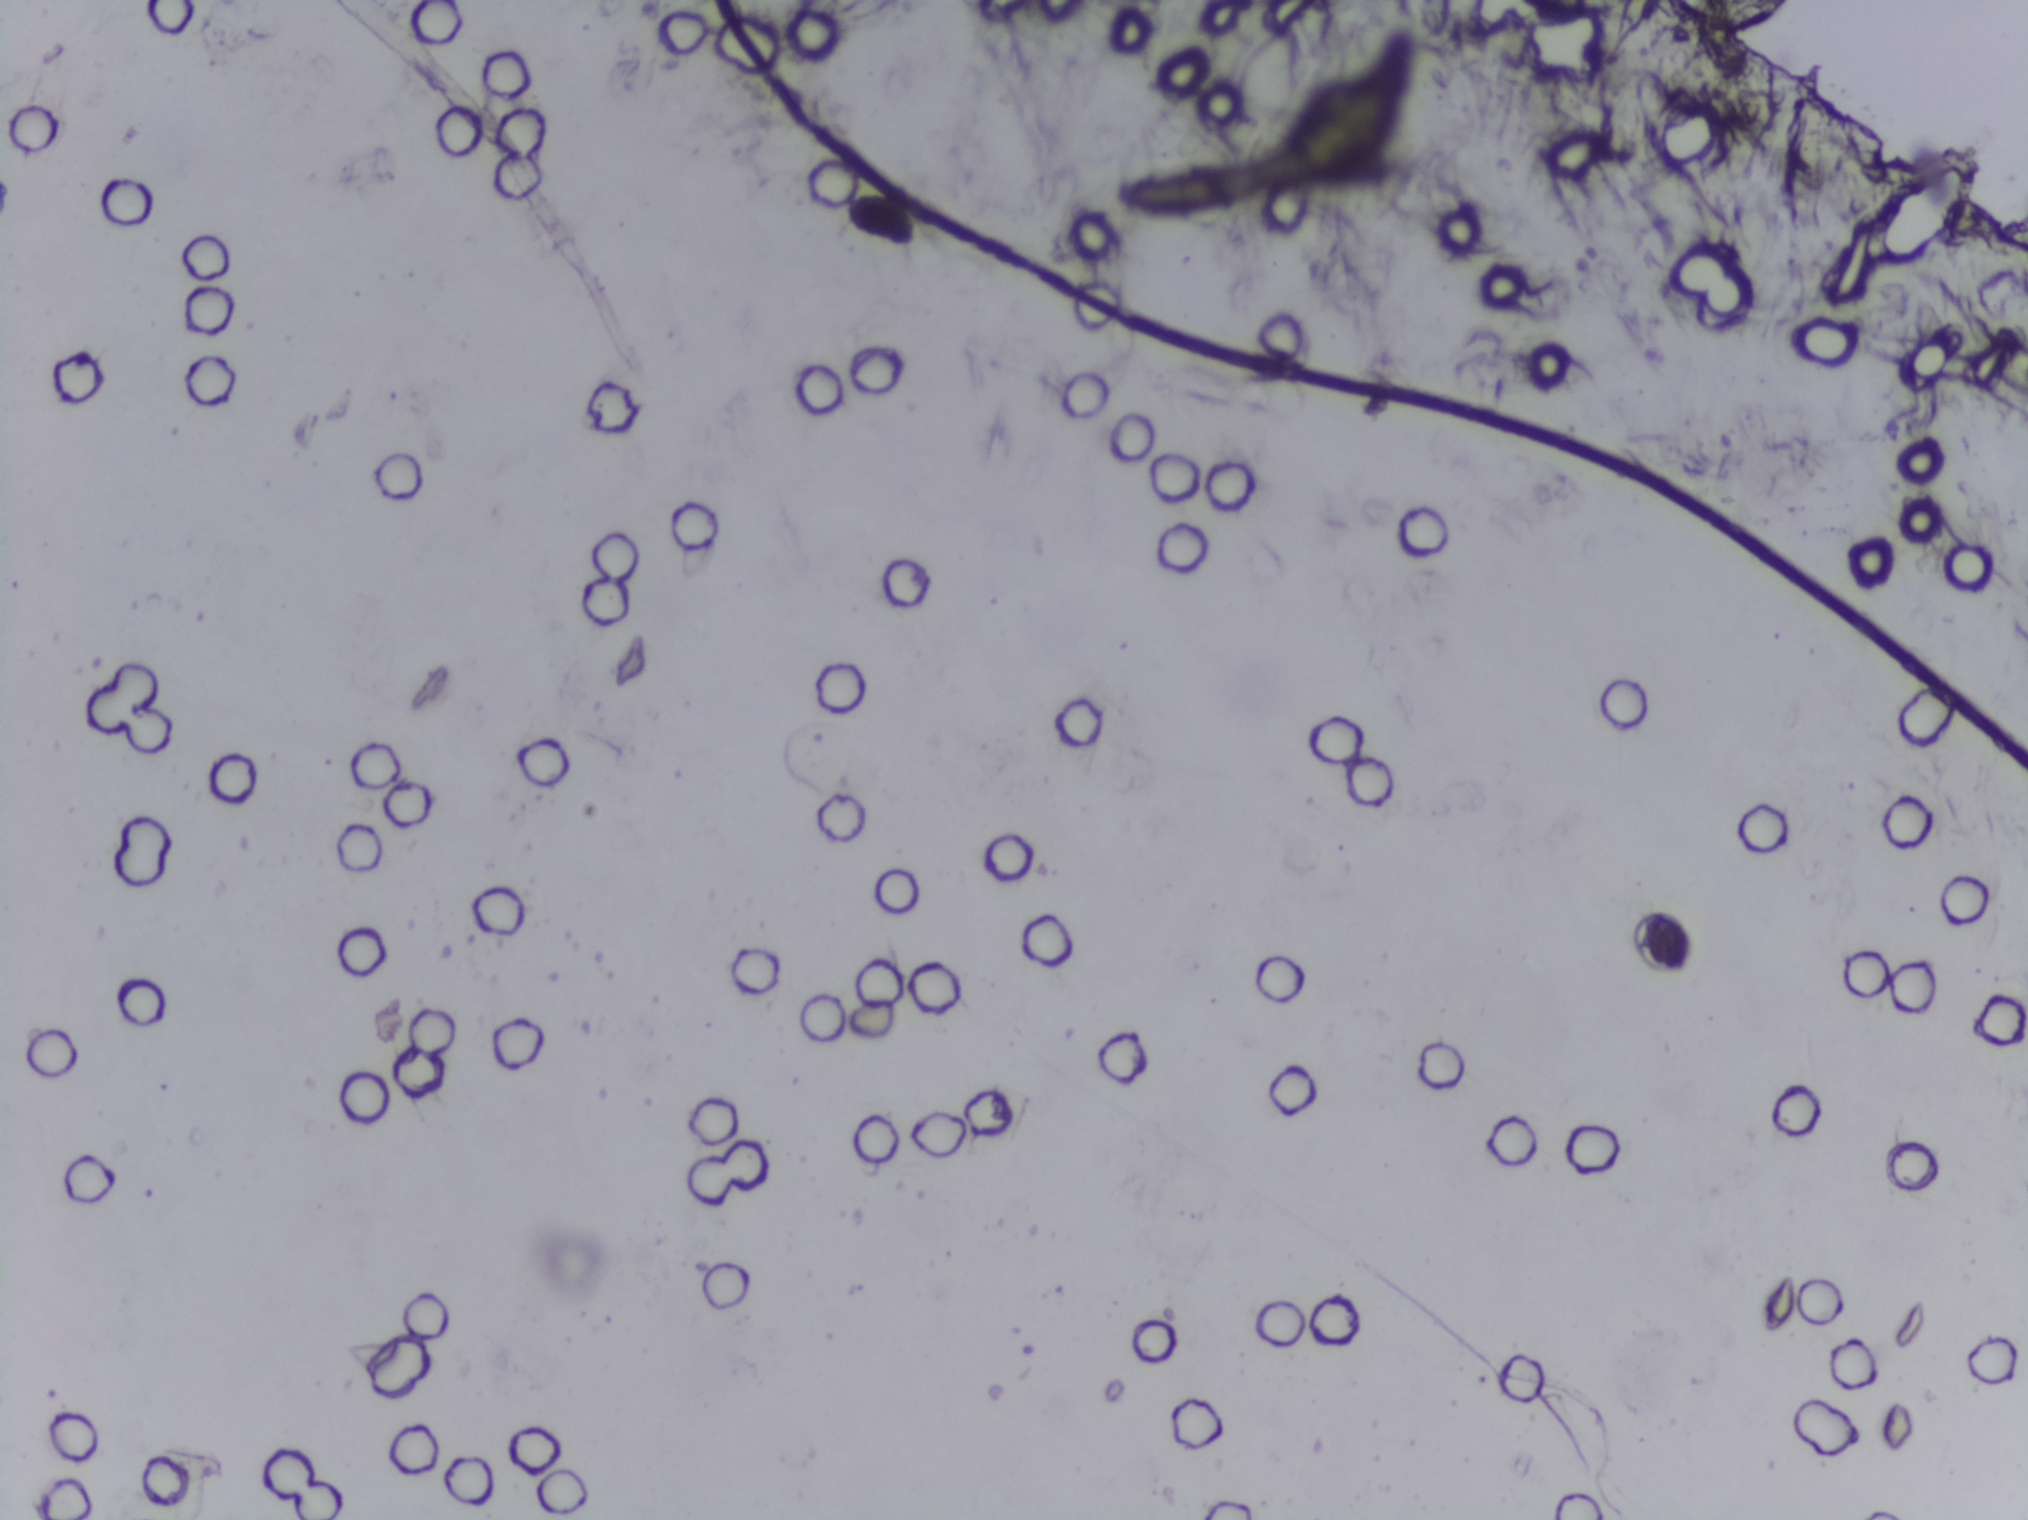
Photograph from an automated digital microscope: urine filter membrane, 4× objective. The image covers about 1.5 × 1.1 mm of the membrane.
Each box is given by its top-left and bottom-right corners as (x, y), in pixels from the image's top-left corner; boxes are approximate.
The expert annotation outlines no Schistosoma egg in this image.